Urine filtration membrane under a 4× objective, photographed by an automated digital microscope.
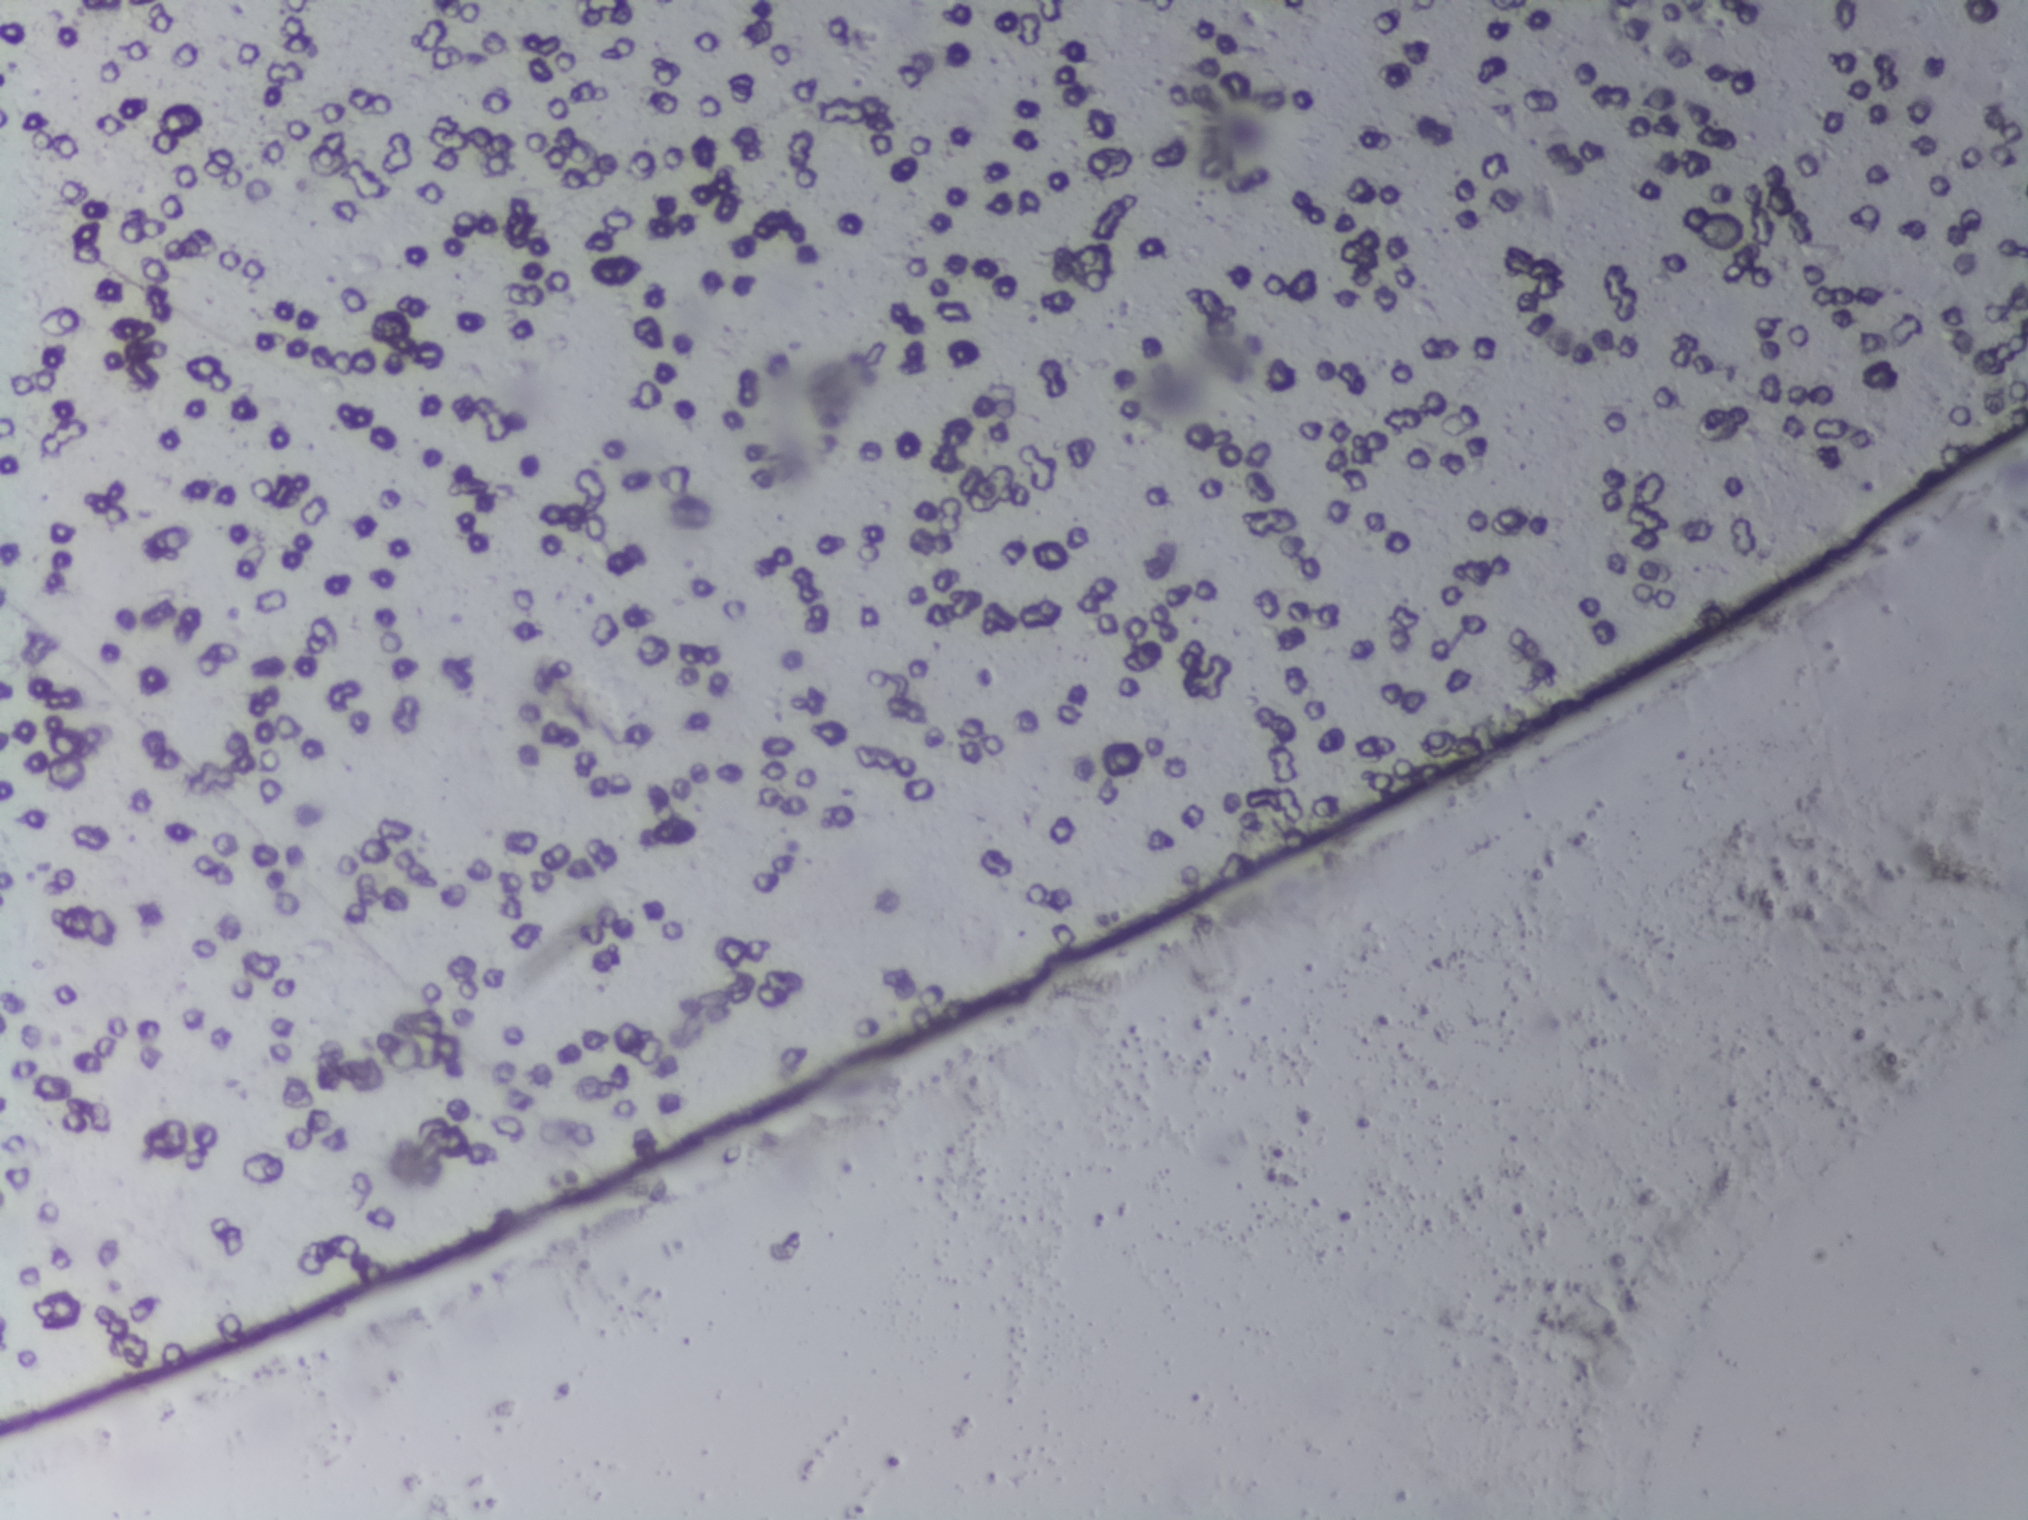
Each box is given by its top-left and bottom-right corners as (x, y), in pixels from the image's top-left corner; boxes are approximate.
No Schistosoma egg is outlined in this image's expert annotation.